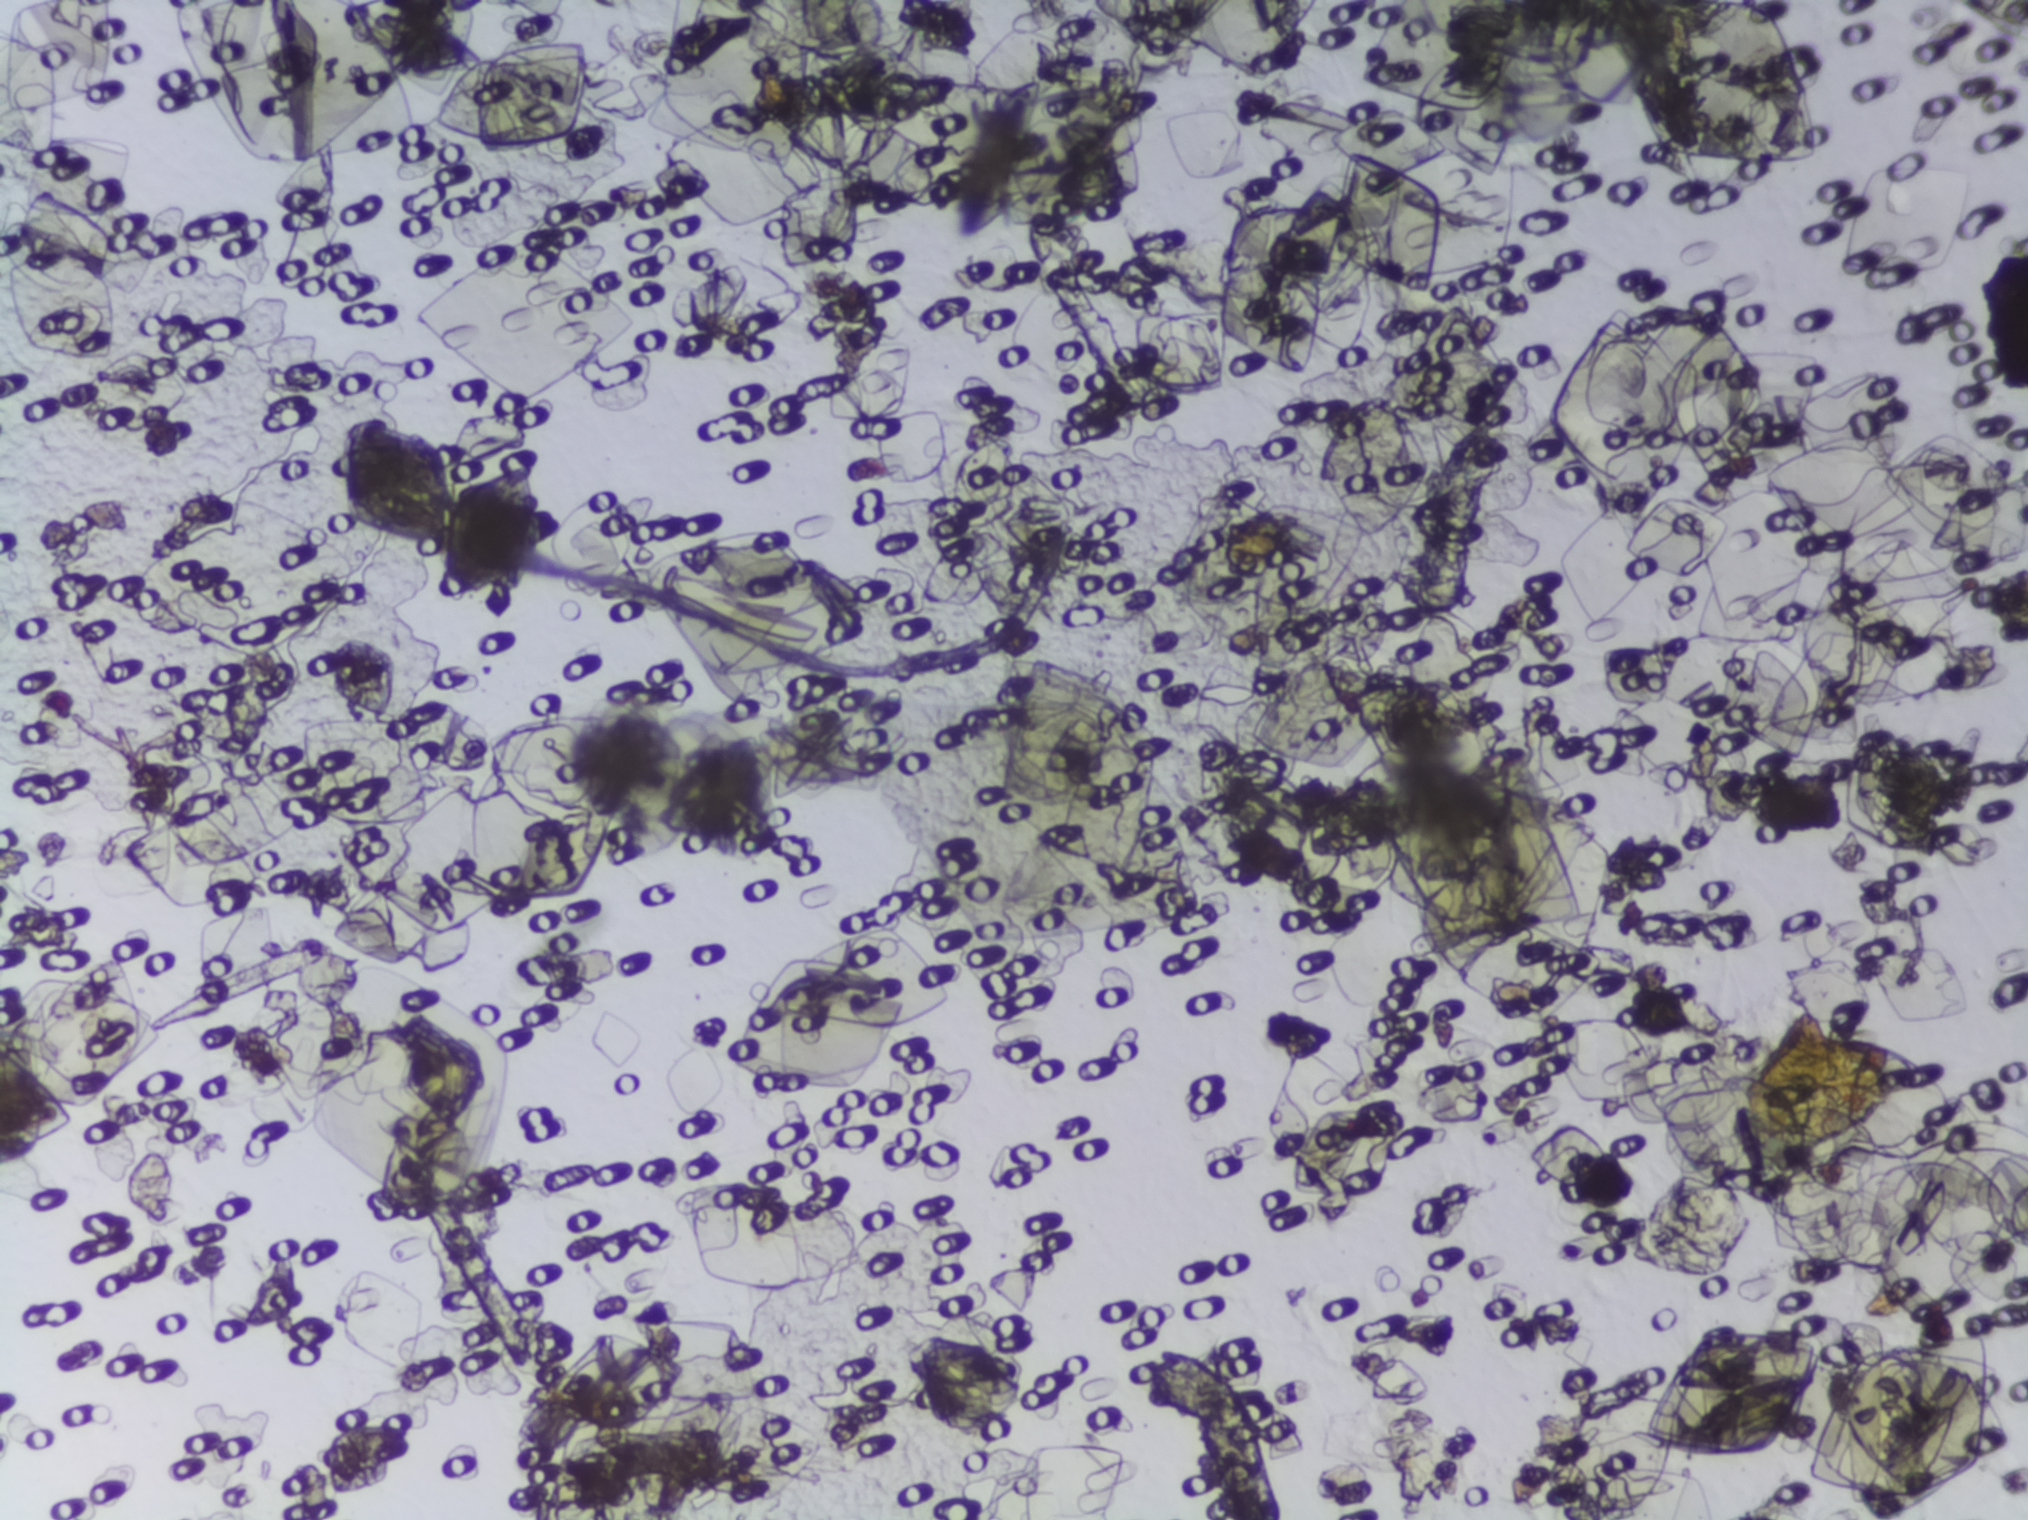
Urine filtration membrane under a 4× objective, photographed by an automated digital microscope. Field of view: about 1.5 mm wide and 1.1 mm high.
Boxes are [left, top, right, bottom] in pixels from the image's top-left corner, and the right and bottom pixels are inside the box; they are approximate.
No Schistosoma egg is outlined in this image's expert annotation.